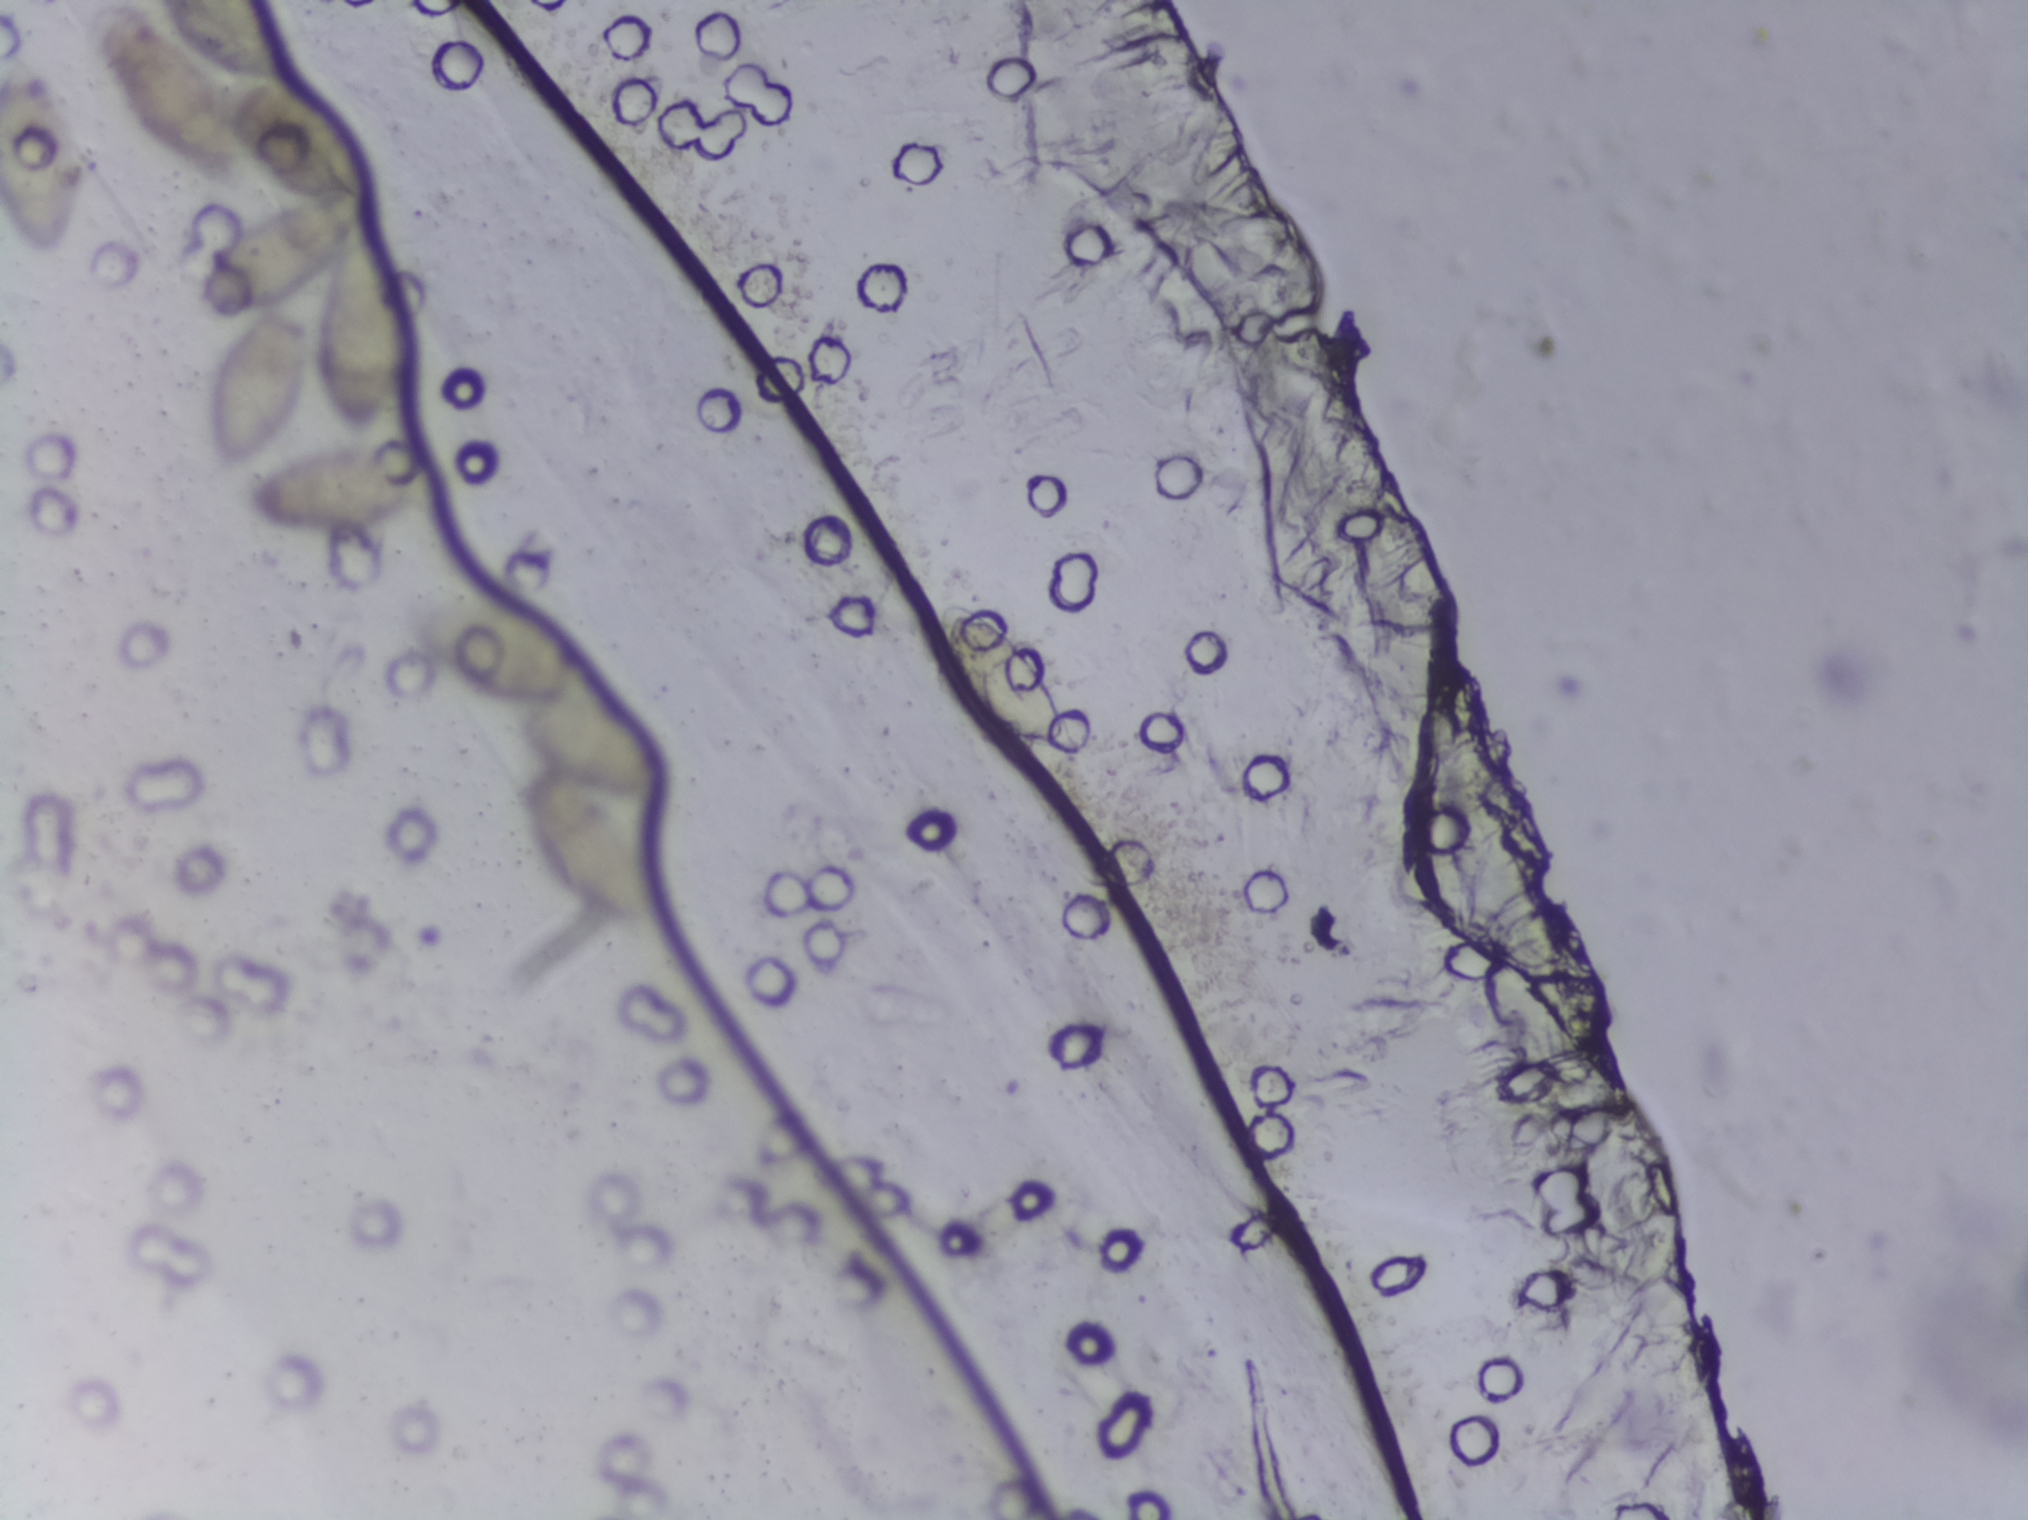
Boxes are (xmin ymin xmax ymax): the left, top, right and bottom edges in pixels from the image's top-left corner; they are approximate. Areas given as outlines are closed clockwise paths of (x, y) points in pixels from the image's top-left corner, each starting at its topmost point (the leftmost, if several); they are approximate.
Findings: five areas outlined as Schistosoma eggs. Locations, left to right: box (xmin=0 ymin=46 xmax=81 ymax=254) (reaching the left edge of the frame); outline (152, 0), (261, 3), (294, 53), (291, 77), (332, 106), (357, 136), (370, 172), (367, 215), (386, 231), (413, 338), (410, 373), (367, 440), (347, 433), (320, 380), (315, 280), (292, 298), (306, 312), (312, 350), (312, 375), (294, 427), (231, 471), (215, 459), (205, 423), (205, 374), (213, 371), (226, 339), (252, 314), (194, 310), (187, 290), (240, 225), (304, 195), (246, 164), (245, 185), (219, 191), (178, 165), (130, 118), (106, 78), (99, 13), (109, 6), (141, 8), (160, 18) (eggs clustered together; reaching the top edge of the frame); box (xmin=245 ymin=444 xmax=442 ymax=535); outline (413, 599), (494, 599), (530, 607), (598, 655), (602, 676), (574, 691), (616, 701), (642, 717), (668, 745), (675, 765), (674, 799), (618, 803), (634, 819), (664, 876), (668, 918), (654, 924), (618, 921), (559, 885), (517, 804), (517, 775), (551, 761), (527, 737), (512, 700), (473, 697), (433, 660), (407, 621); box (xmin=937 ymin=597 xmax=1082 ymax=750). The marked pixels themselves, not the boxes and the outlines around them, cover about 5.1% of the image. Eggs that touch can end up inside the same outlined area. A marked egg may occasionally be S. mansoni rather than S. haematobium.
Photograph from an automated digital microscope: urine filter membrane, 4× objective.